One field of view of a urine filter membrane, 4× objective, 2028 × 1520 pixels.
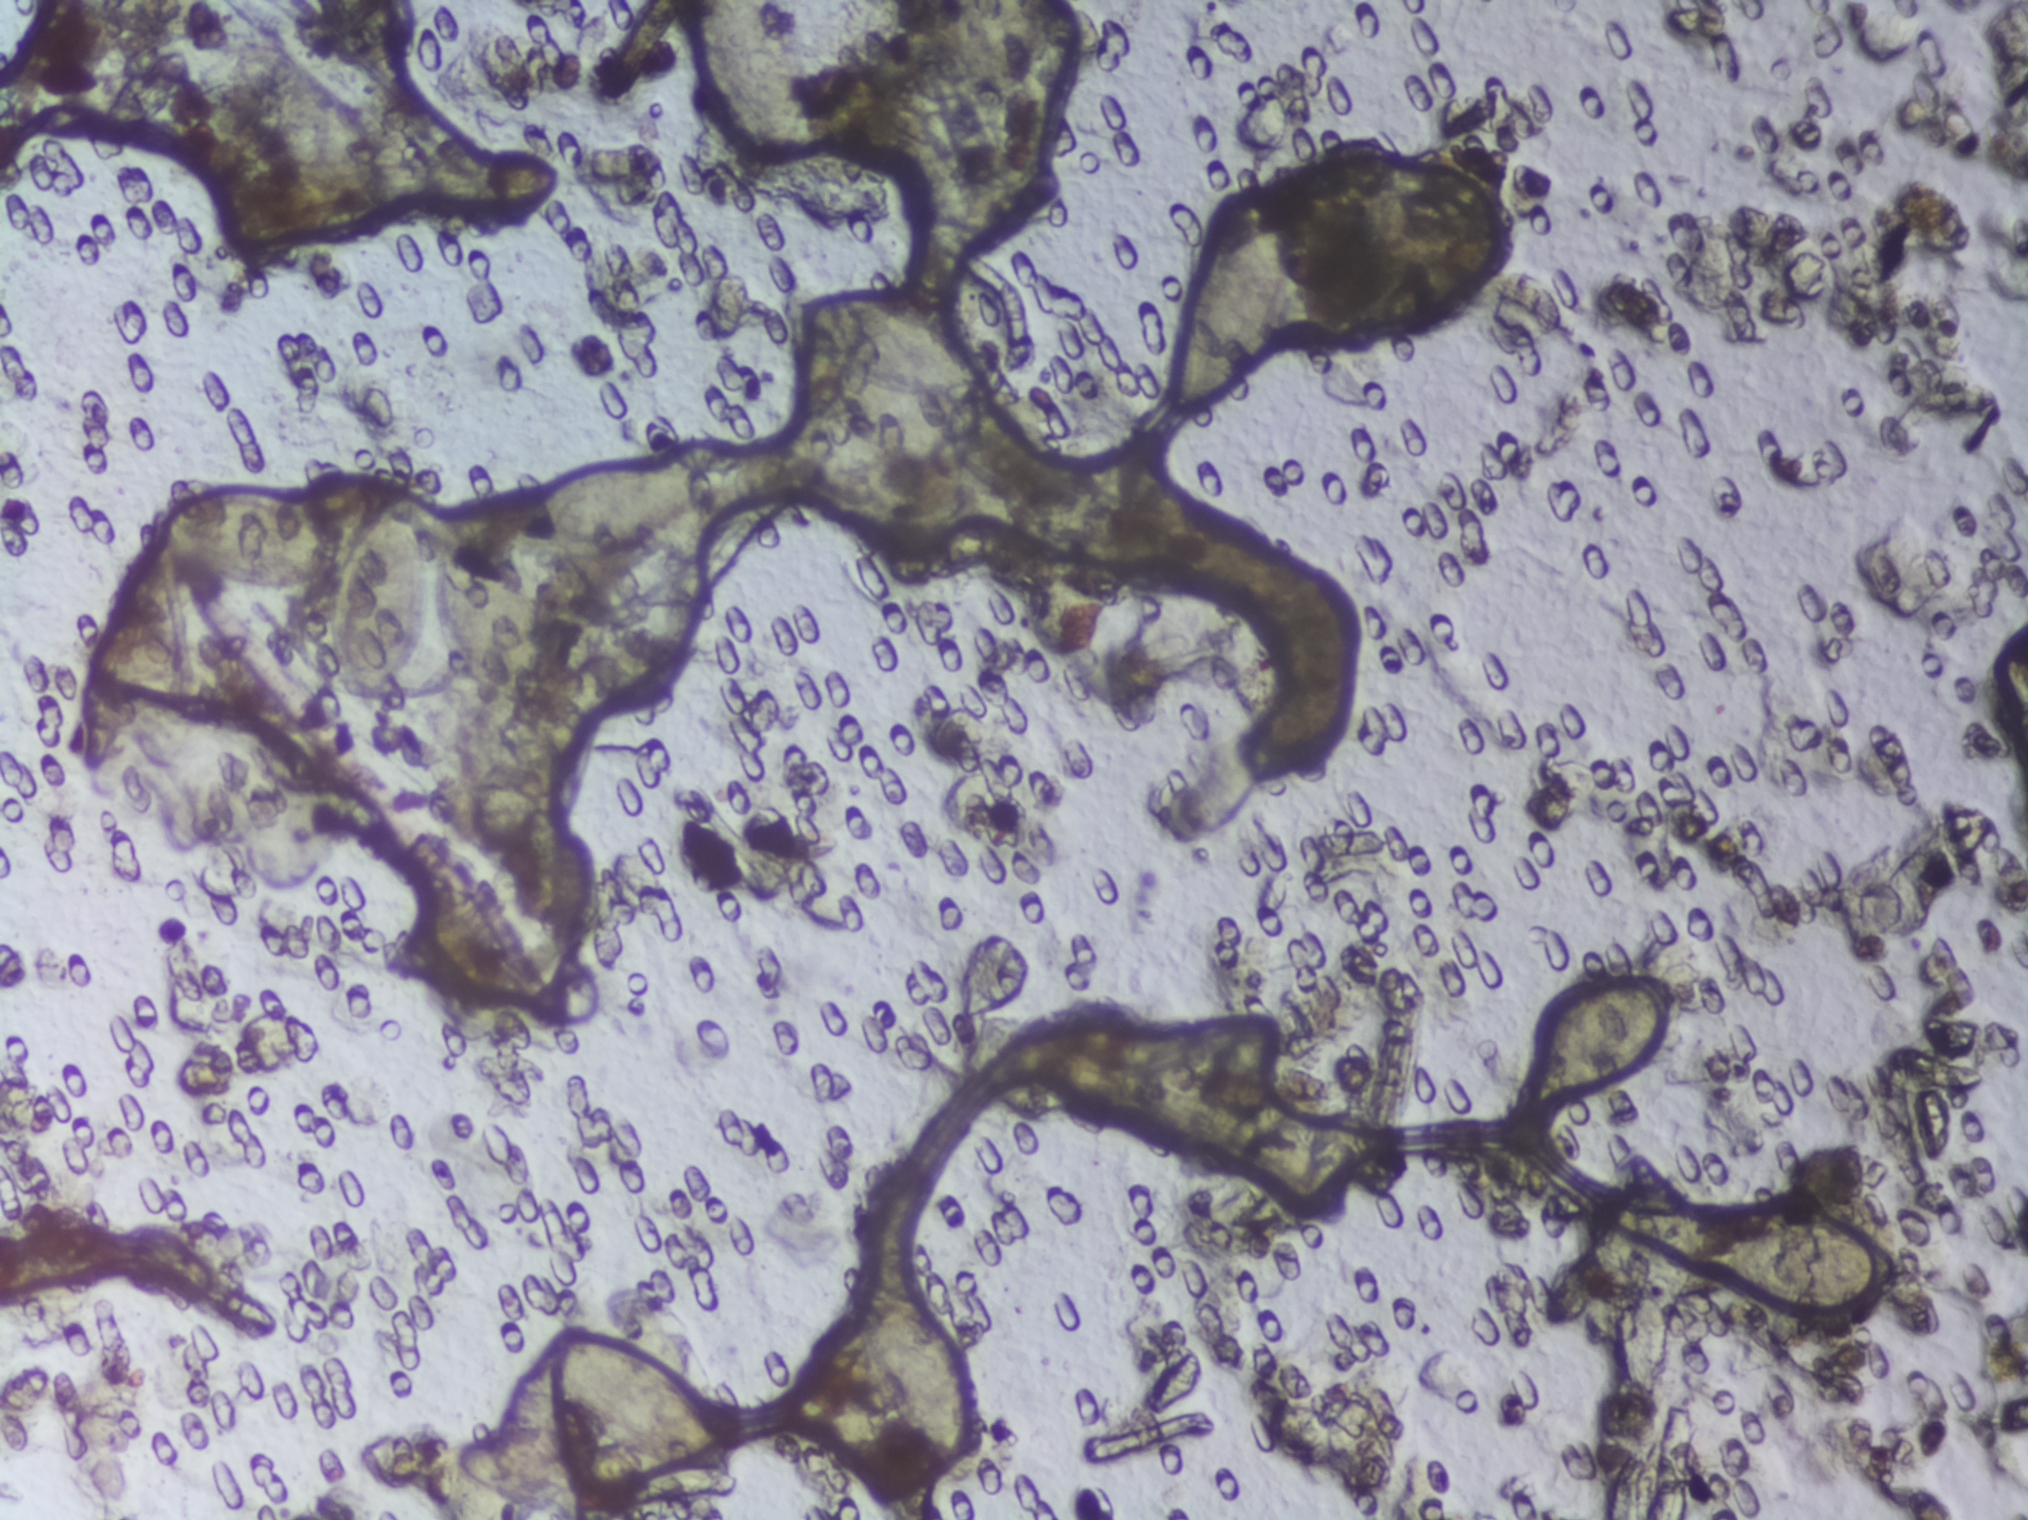
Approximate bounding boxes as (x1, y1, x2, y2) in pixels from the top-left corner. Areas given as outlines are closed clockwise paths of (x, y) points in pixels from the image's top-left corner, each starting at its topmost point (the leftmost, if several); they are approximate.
Schistosoma eggs are outlined in 11 areas of this image, listed from left to right: outline (221, 488), (261, 488), (319, 511), (350, 549), (360, 526), (388, 501), (401, 501), (419, 519), (428, 557), (422, 637), (372, 704), (356, 698), (338, 674), (338, 571), (301, 590), (256, 589), (208, 578), (165, 547), (157, 534), (164, 509), (186, 495); box (268, 55, 386, 220); box (432, 536, 550, 708); box (445, 1321, 735, 1519) (reaching the bottom edge of the frame); box (508, 461, 716, 561); box (700, 0, 814, 159) (reaching the top edge of the frame); box (790, 243, 1014, 401); box (850, 1279, 977, 1476); box (1168, 185, 1291, 406); box (1558, 972, 1682, 1063); box (1762, 1235, 1904, 1303). A single outlined area may contain several eggs. Any one outlined egg may, rarely, be S. mansoni rather than S. haematobium.